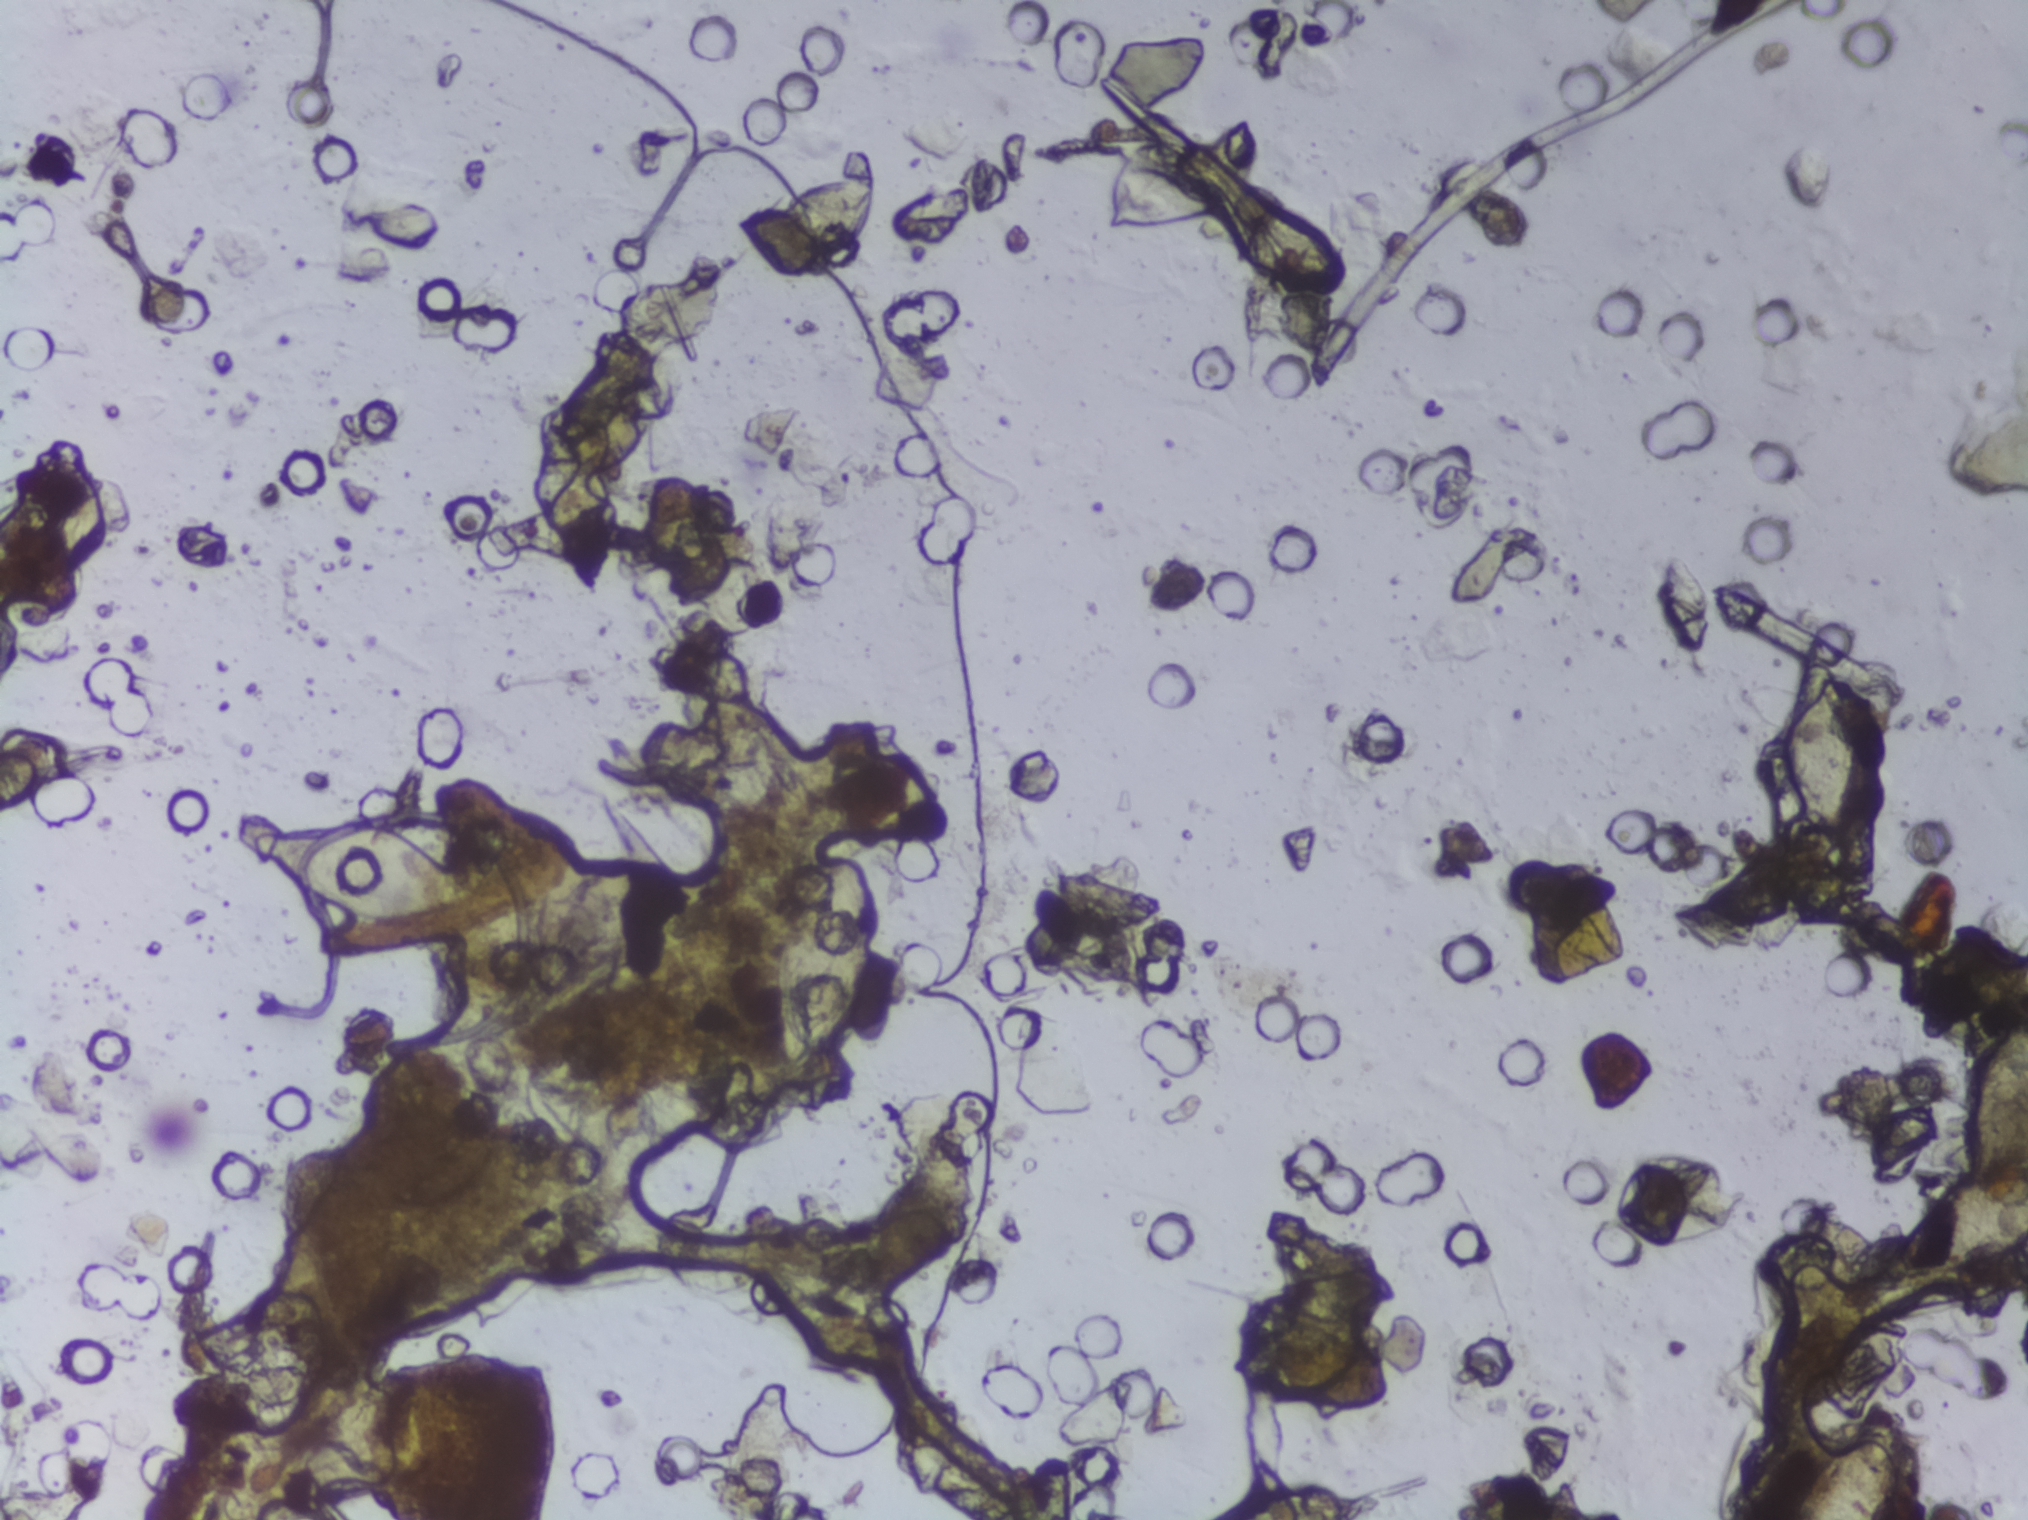
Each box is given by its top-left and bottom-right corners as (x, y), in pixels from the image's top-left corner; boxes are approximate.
Findings: five areas outlined as Schistosoma eggs. Locations: top-left (304, 812), bottom-right (571, 929); top-left (769, 850), bottom-right (881, 1069); top-left (1100, 142), bottom-right (1217, 227); top-left (1776, 643), bottom-right (1874, 842); top-left (1778, 1411), bottom-right (1912, 1519) (reaching the bottom edge of the frame). The marked pixels themselves, not the boxes around them, cover about 2.3% of the image. A single outlined area may contain several eggs. A marked egg may occasionally be S. mansoni rather than S. haematobium.
Photomicrograph of a urine filtration membrane, 4× objective.